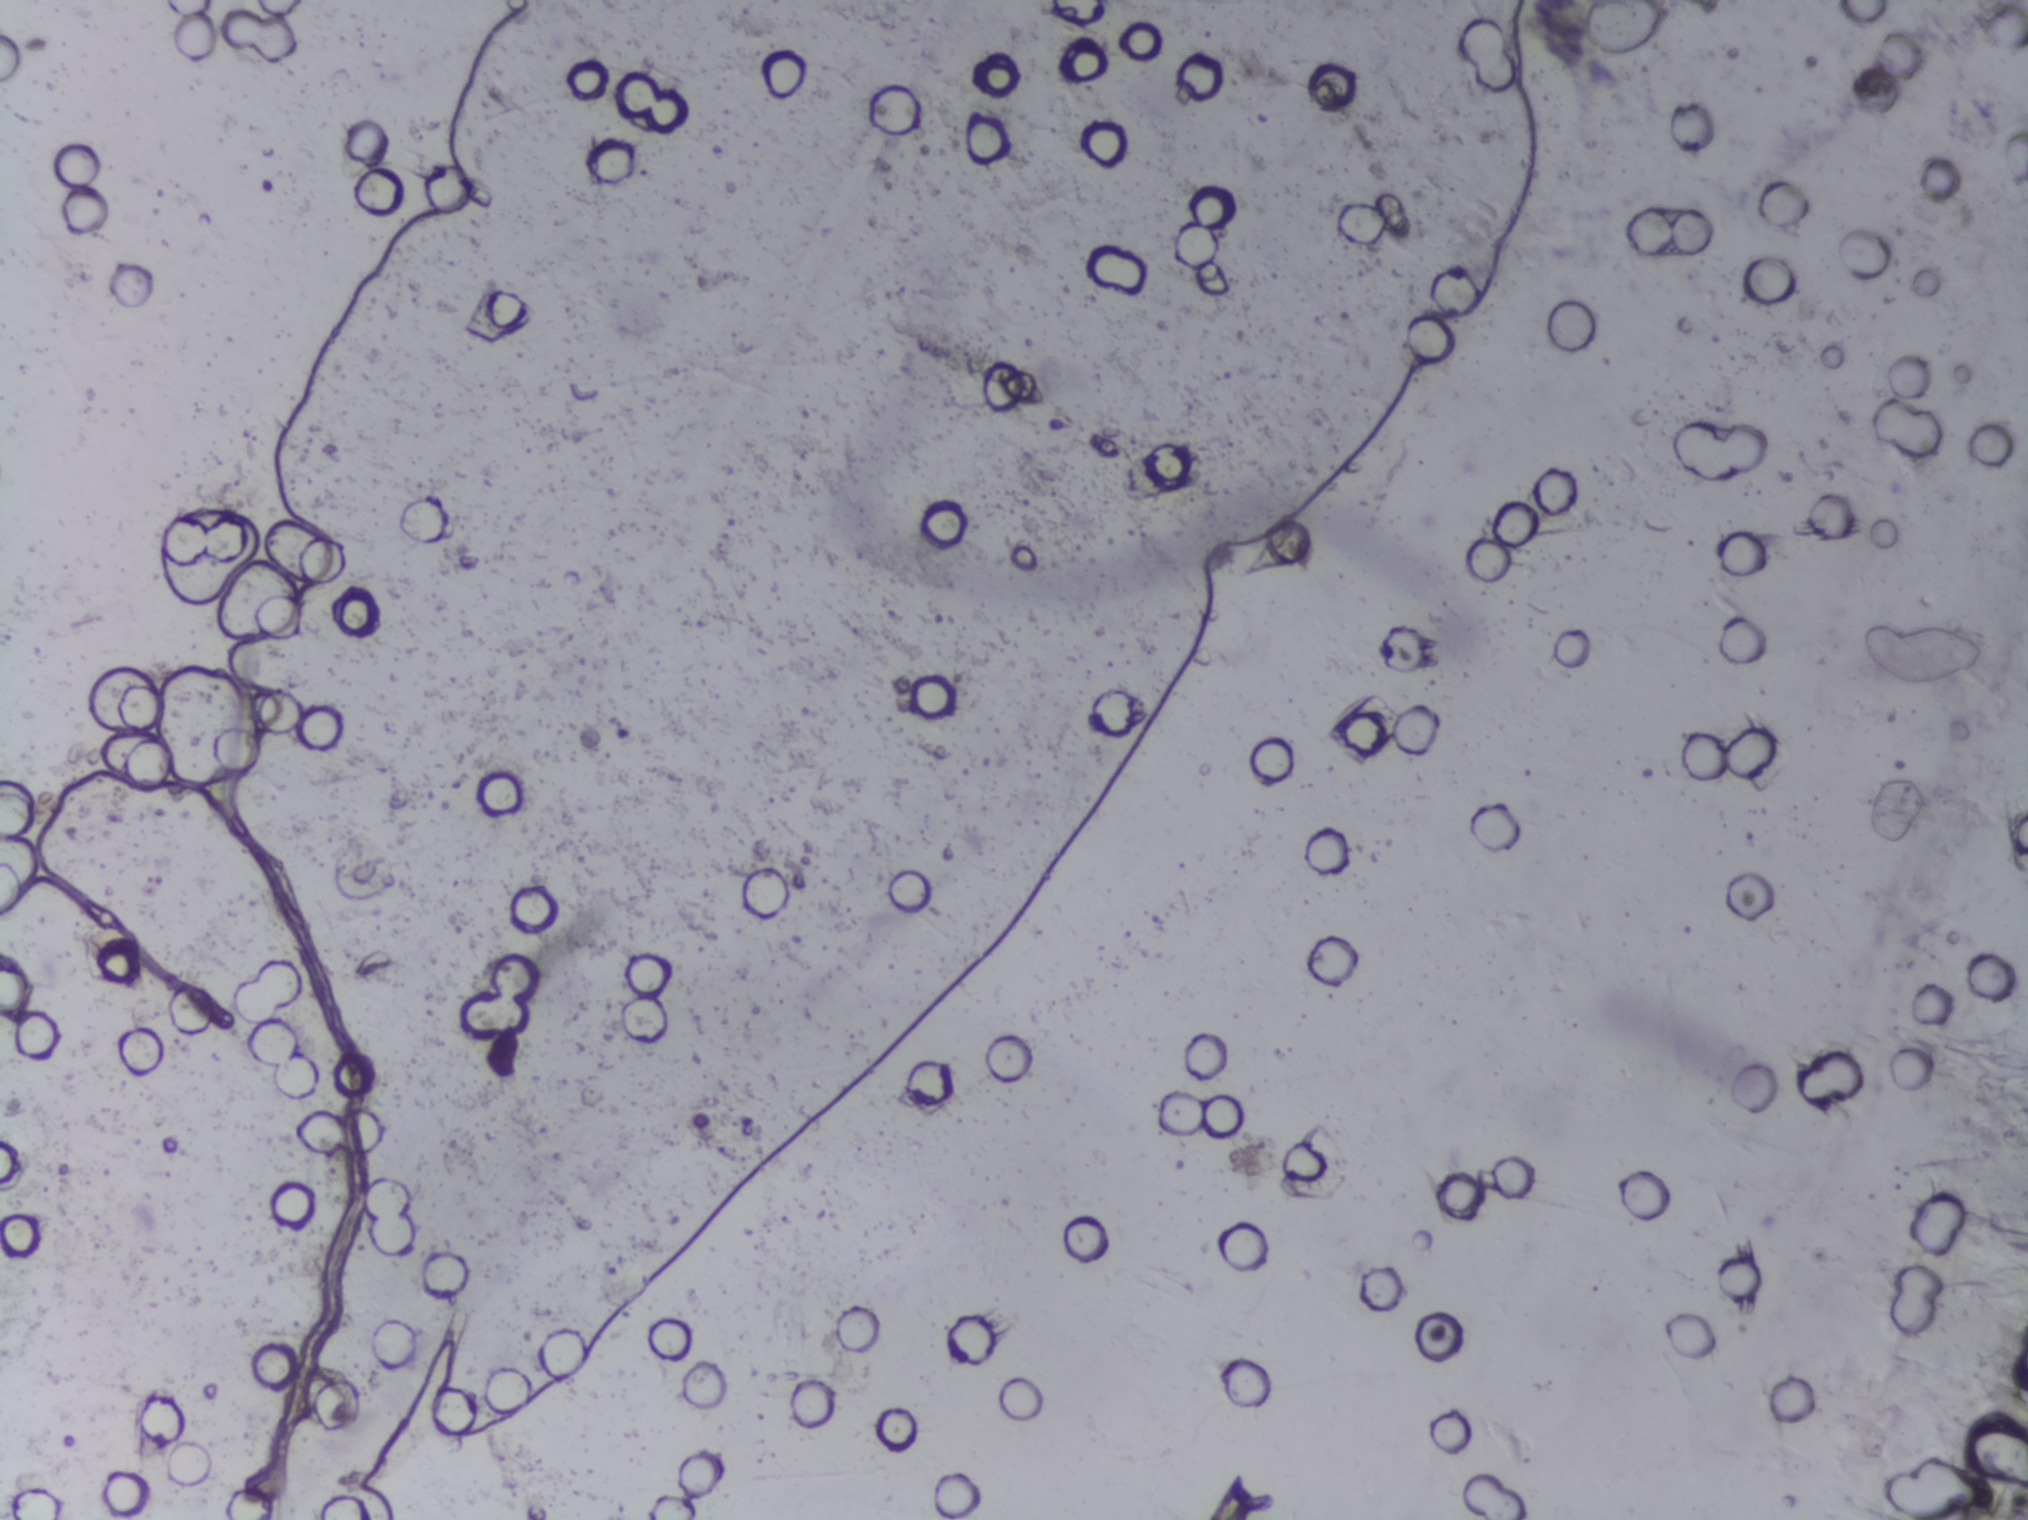
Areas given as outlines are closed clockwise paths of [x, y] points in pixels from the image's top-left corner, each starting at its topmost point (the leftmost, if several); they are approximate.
Schistosoma eggs: none outlined.
Photograph from an automated digital microscope: urine filter membrane, 4× objective.